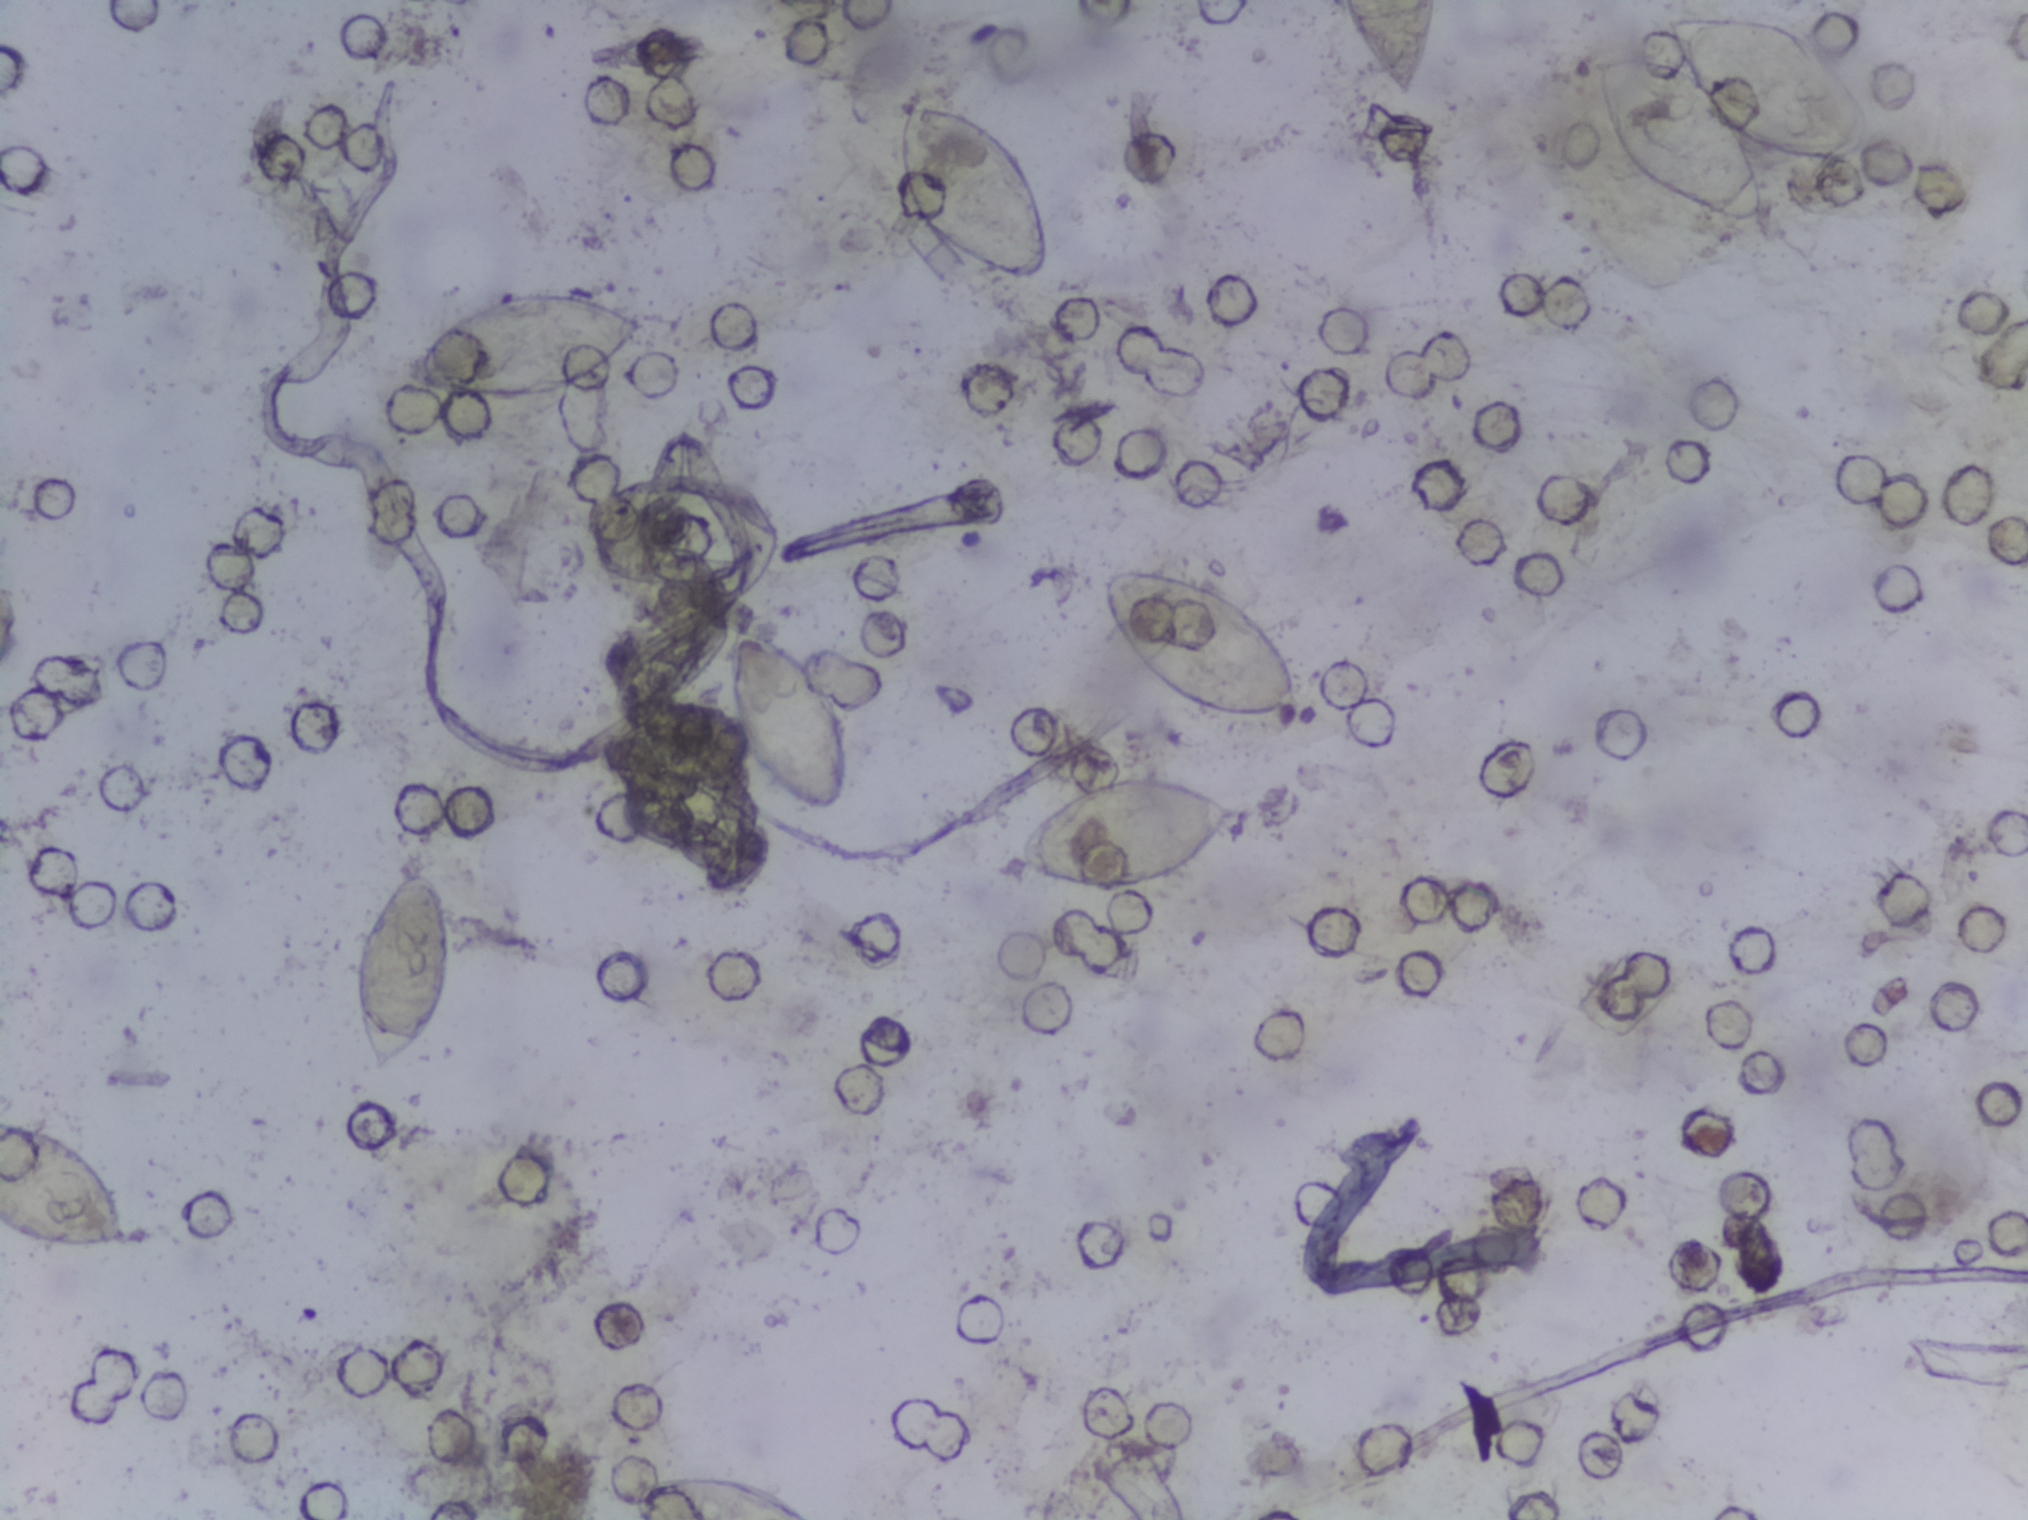
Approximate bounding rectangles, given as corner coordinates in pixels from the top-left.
Schistosoma eggs are outlined in ten areas of this image, listed from left to right: (x1=0, y1=1119, x2=133, y2=1250) (reaching the left edge of the frame); (x1=350, y1=864, x2=451, y2=1080); (x1=398, y1=288, x2=644, y2=402); (x1=628, y1=1474, x2=809, y2=1519) (reaching the bottom edge of the frame); (x1=720, y1=624, x2=849, y2=817); (x1=897, y1=101, x2=1049, y2=287); (x1=1011, y1=769, x2=1254, y2=892); (x1=1095, y1=564, x2=1302, y2=723); (x1=1341, y1=0, x2=1439, y2=105) (reaching the top edge of the frame); (x1=1588, y1=8, x2=1875, y2=227). An outlined area can hold more than one egg.
Urine filter membrane photographed through a 4× microscope objective. The field of view is about 1.5 mm × 1.1 mm.